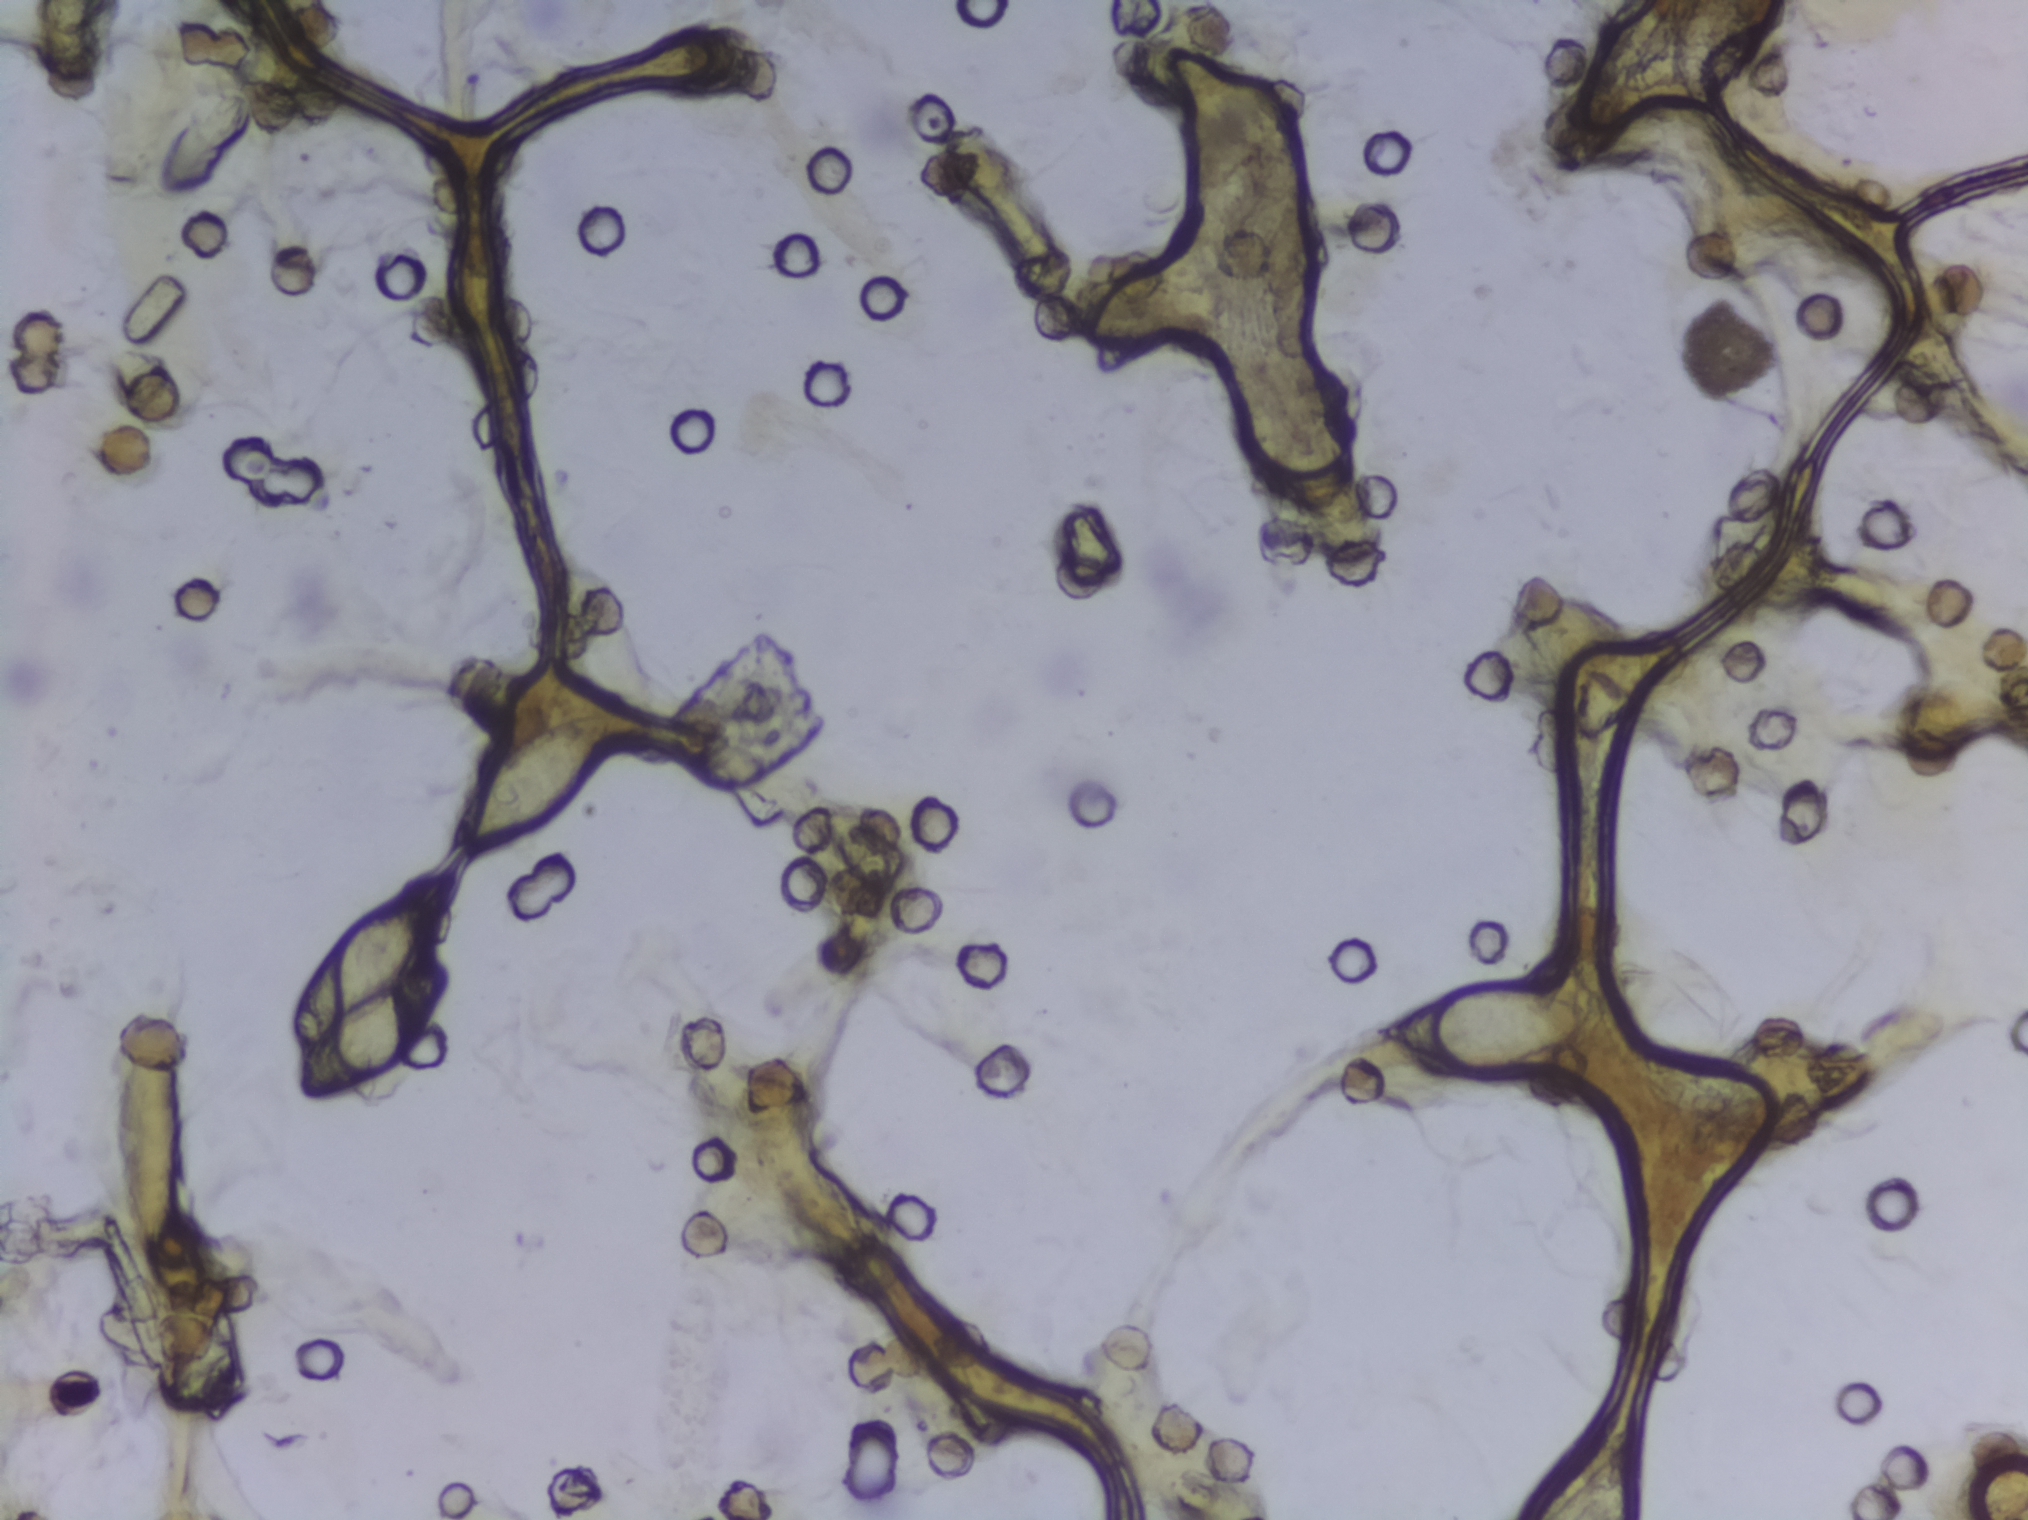
Photograph from an automated digital microscope: urine filter membrane, 4× objective. The field of view is about 1.5 mm × 1.1 mm.
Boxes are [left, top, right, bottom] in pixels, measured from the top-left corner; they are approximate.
Findings: four areas outlined as Schistosoma eggs. Locations, left to right: [290, 875, 455, 1103]; [449, 709, 612, 853]; [1370, 984, 1593, 1077]; [1534, 1417, 1643, 1519] (reaching the bottom edge of the frame). An outlined area can hold more than one egg.